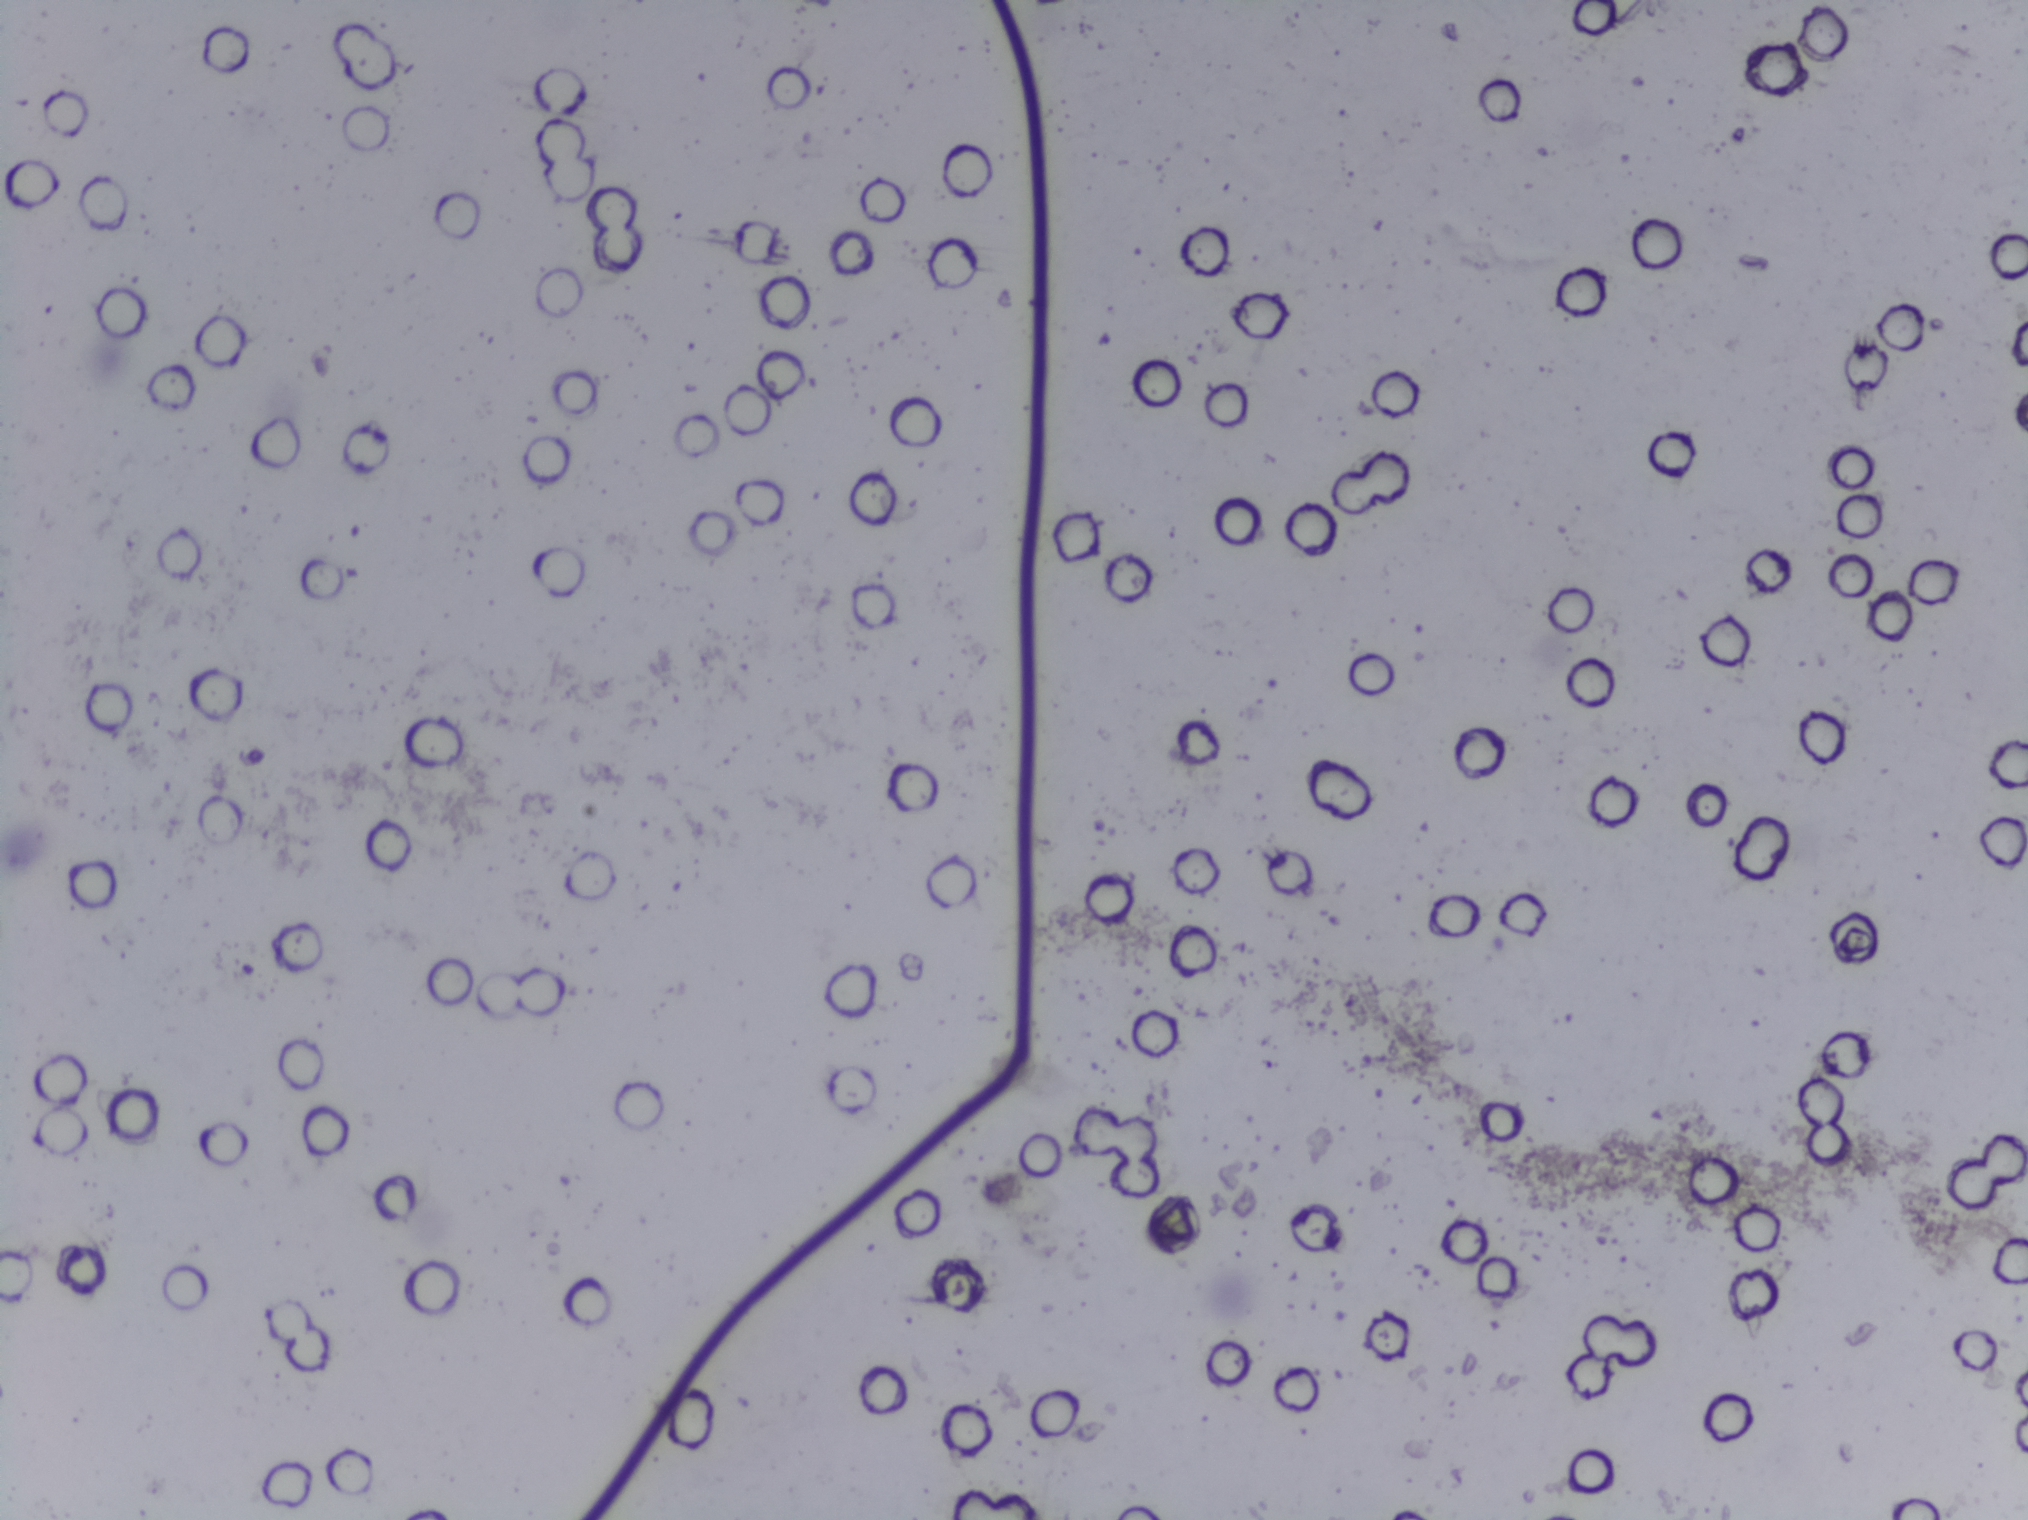
Photomicrograph of a urine filtration membrane, 4× objective.
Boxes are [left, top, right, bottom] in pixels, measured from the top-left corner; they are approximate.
Schistosoma eggs: none outlined.